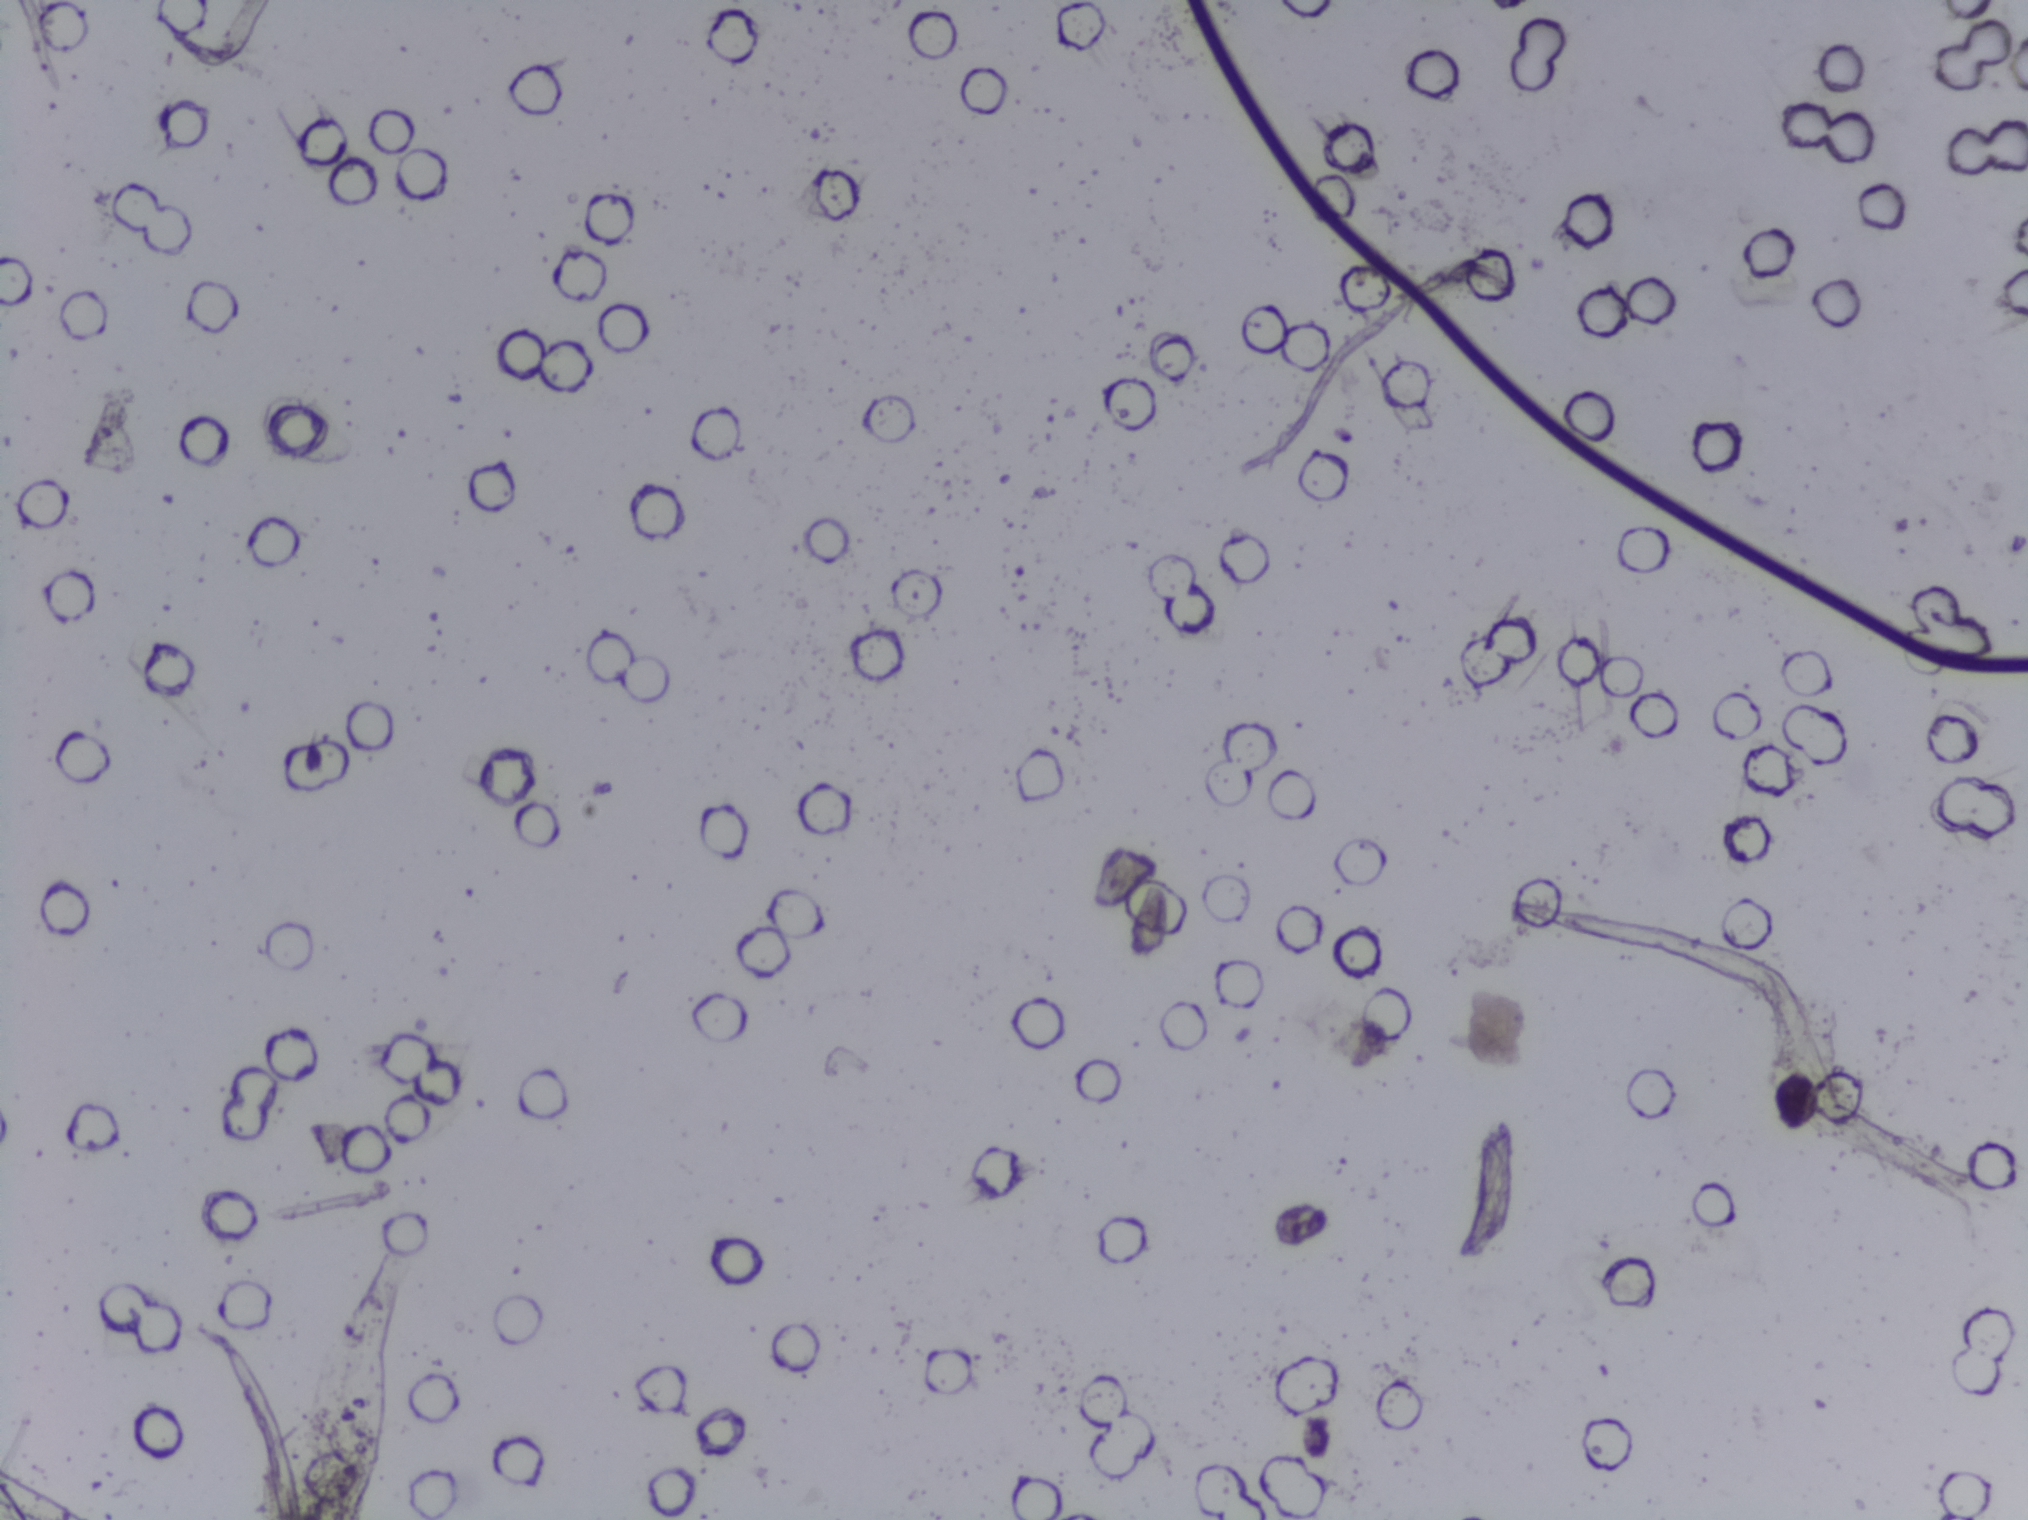
One field of view of a urine filter membrane, 4× objective, 2028 × 1520 pixels.
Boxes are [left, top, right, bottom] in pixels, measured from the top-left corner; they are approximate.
No area of this image was outlined as a Schistosoma egg.